Microscope photograph (4× objective) of a membrane that a urine sample was filtered through. Field of view: about 1.5 mm wide and 1.1 mm high.
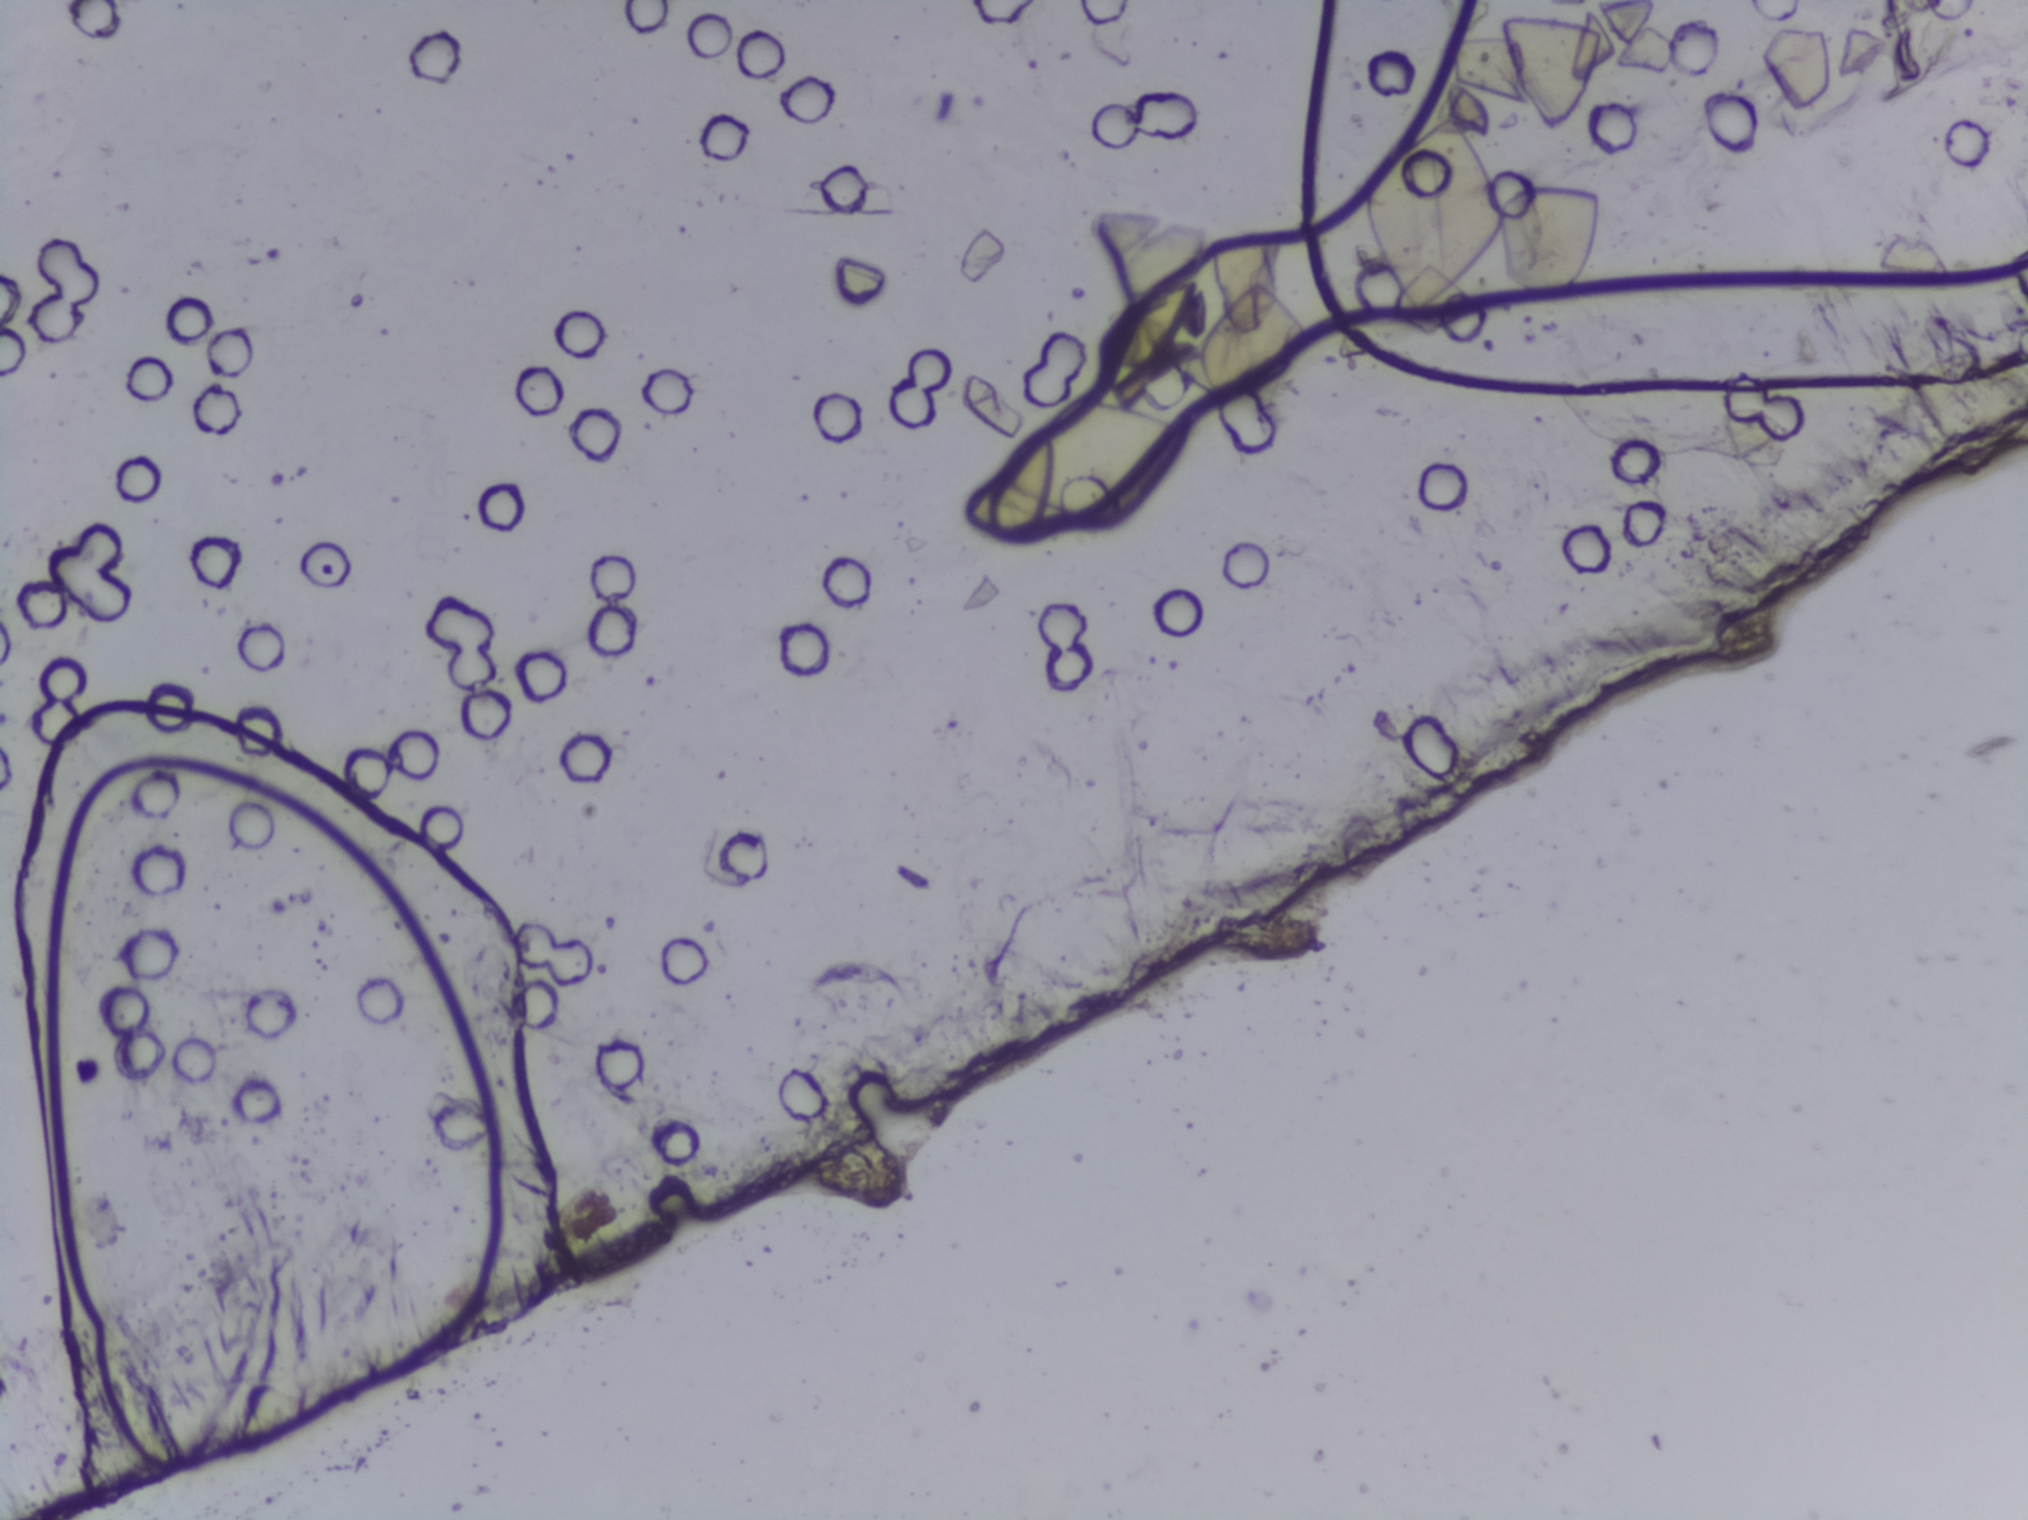
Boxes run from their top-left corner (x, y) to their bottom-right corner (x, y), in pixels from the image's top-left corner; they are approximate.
Schistosoma eggs: none outlined.